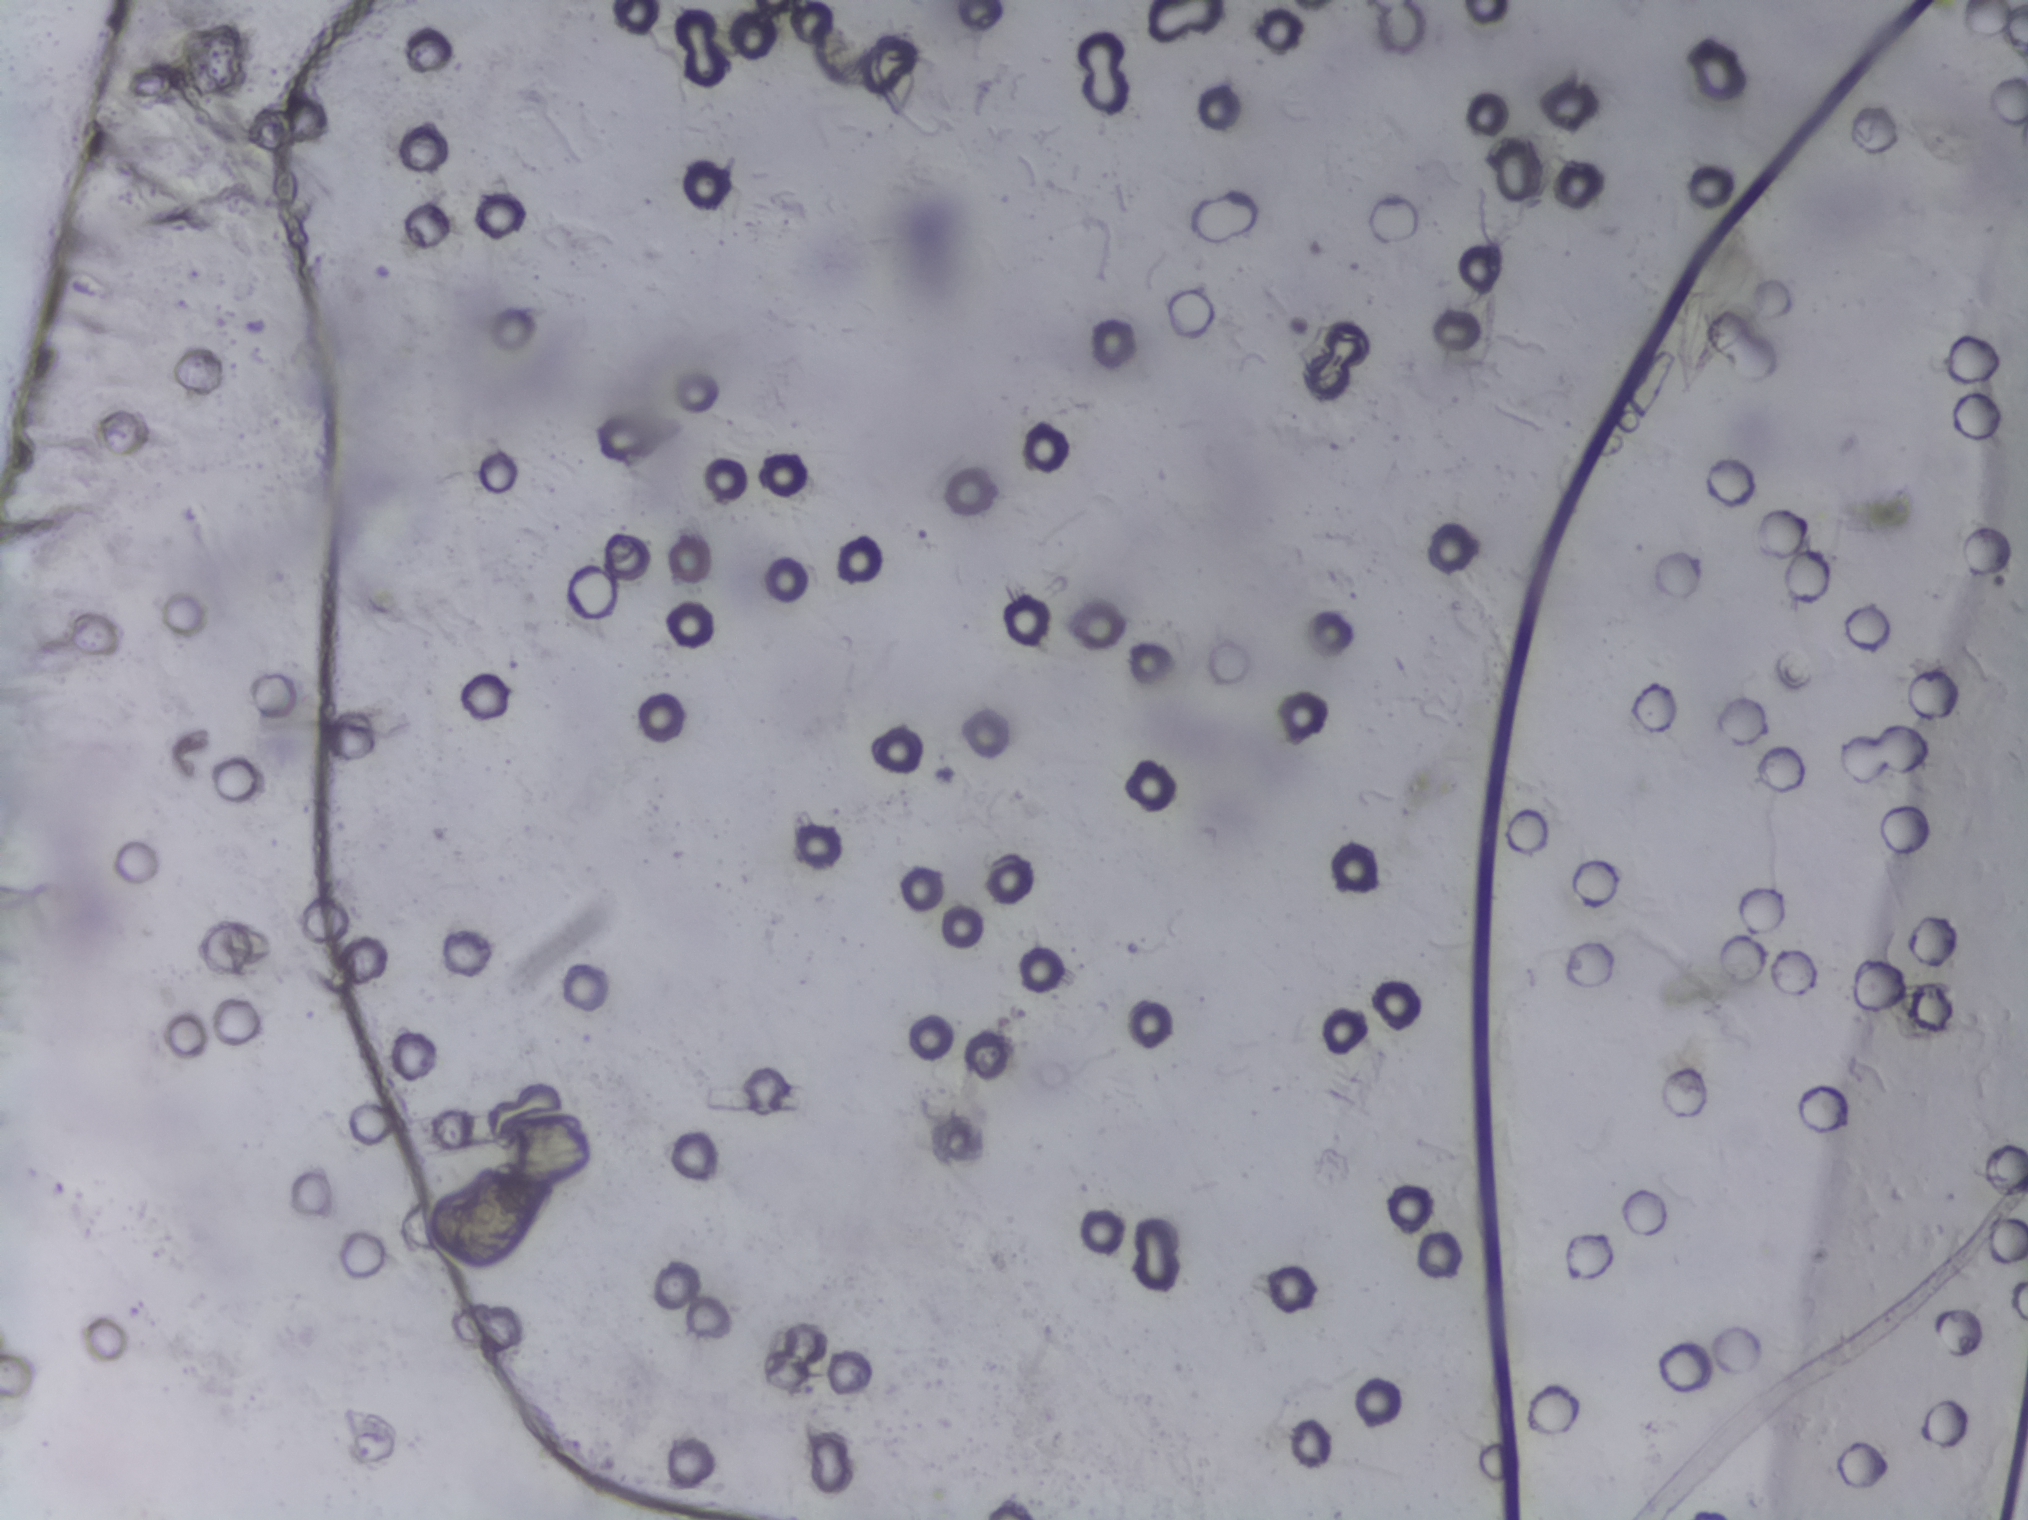
Urine filtration membrane under a 4× objective, photographed by an automated digital microscope.
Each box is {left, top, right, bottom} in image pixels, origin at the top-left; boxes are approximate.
The expert annotation marks no Schistosoma egg in this field of view.